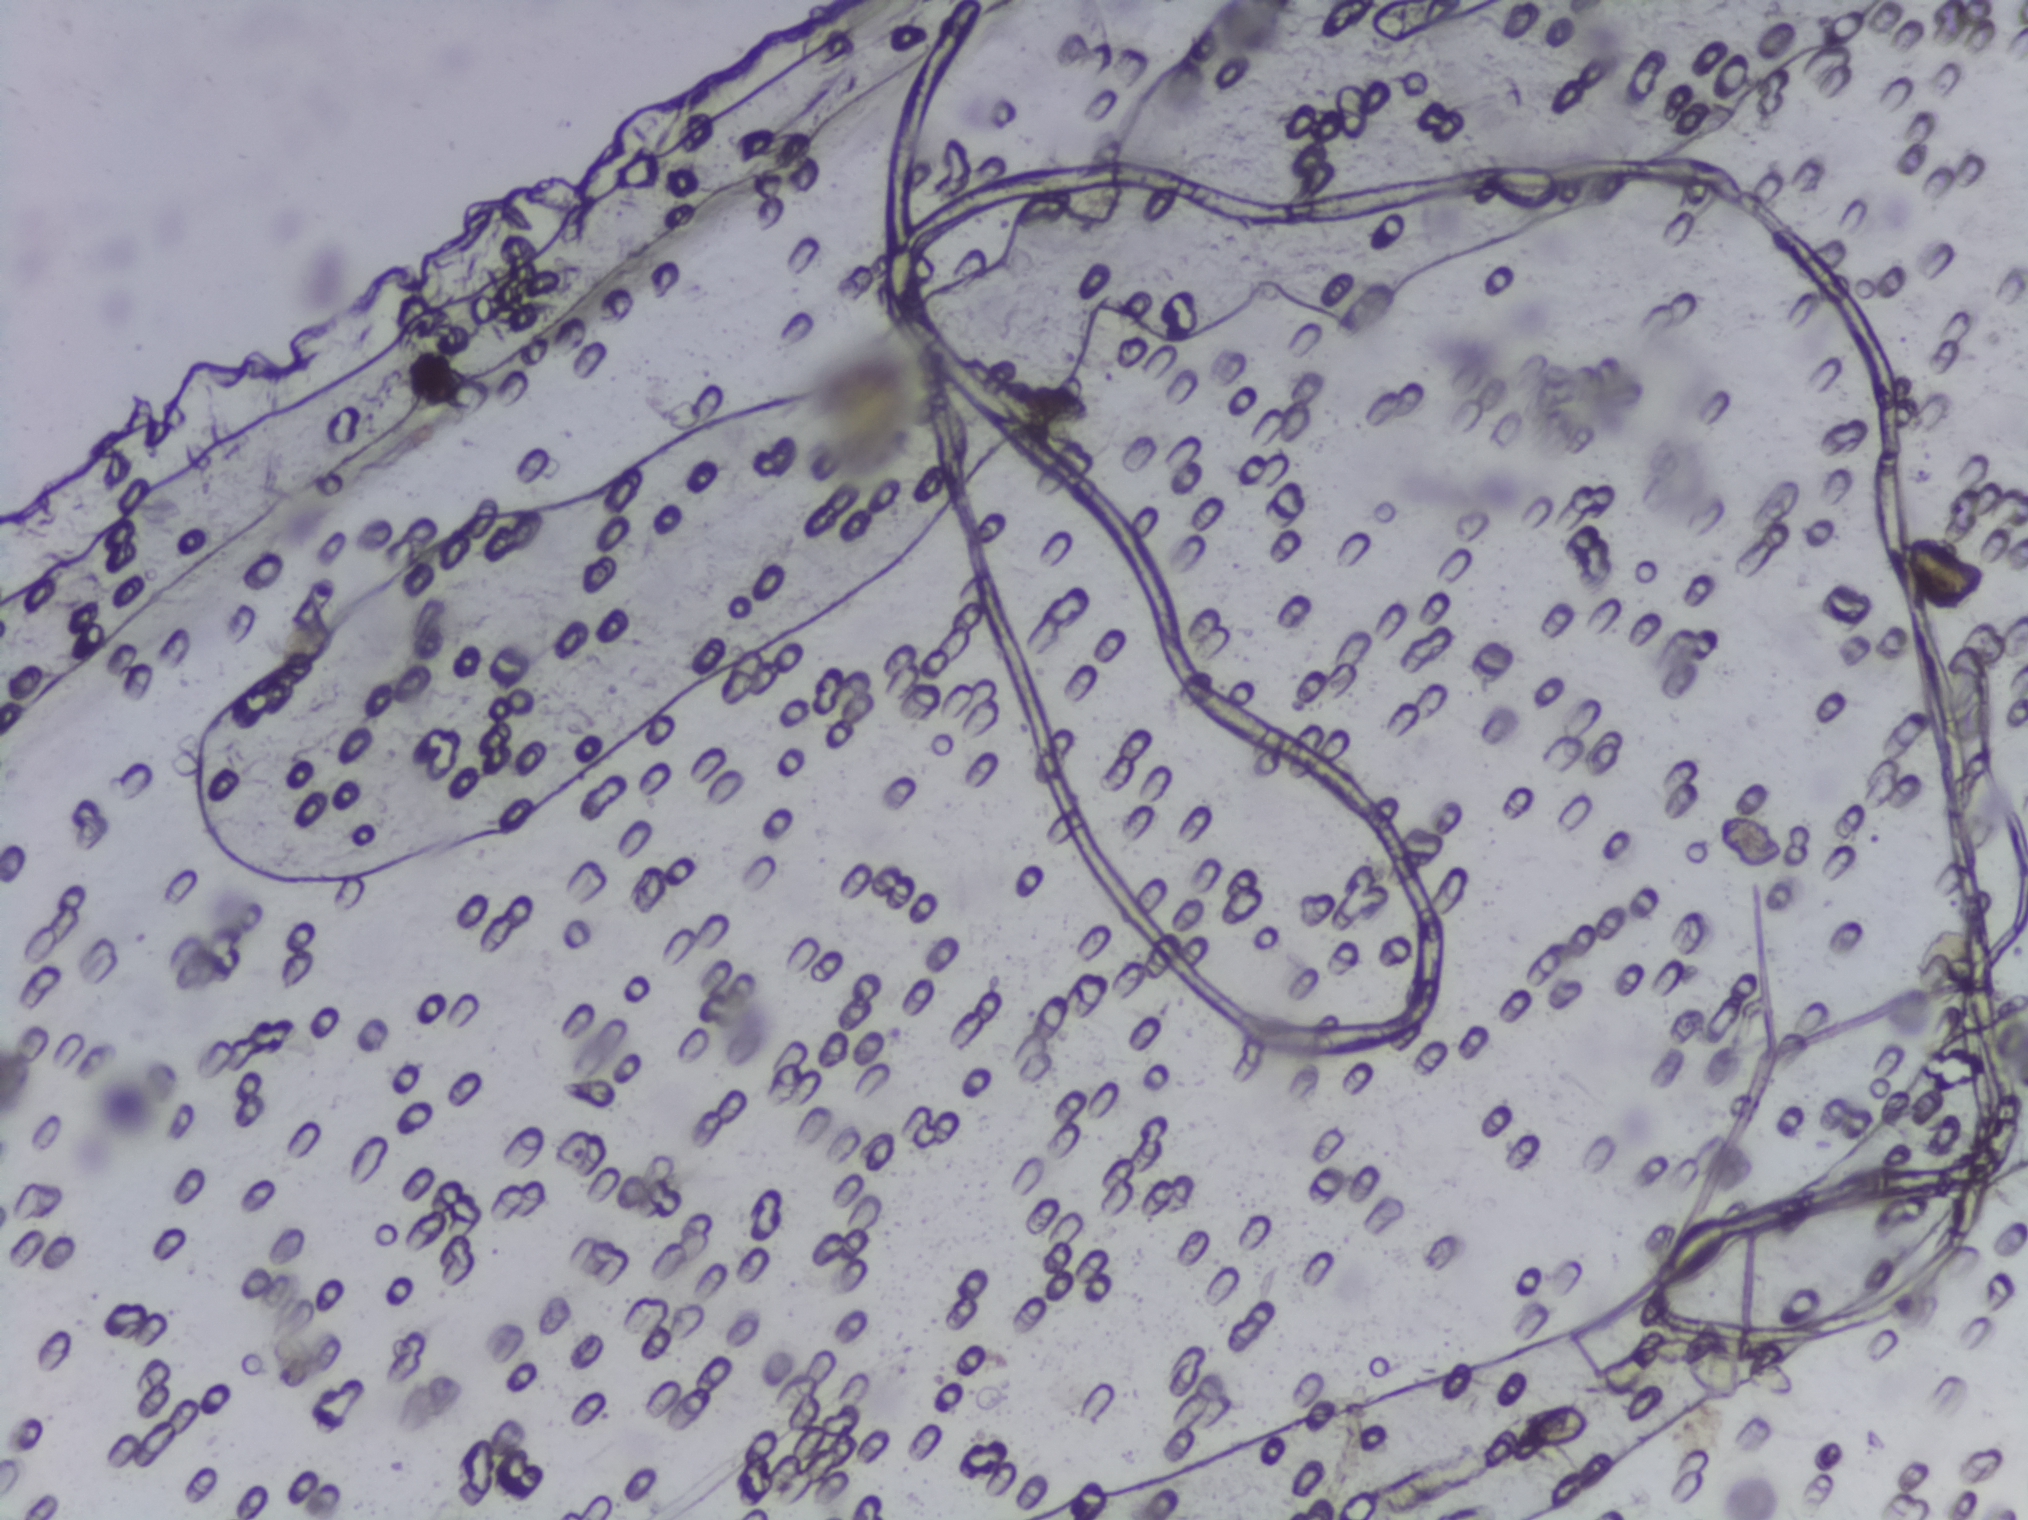
Urine filter membrane photographed through a 4× microscope objective. The image covers about 1.5 × 1.1 mm of the membrane.
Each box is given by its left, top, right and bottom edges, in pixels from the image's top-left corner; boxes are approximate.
Schistosoma eggs: none outlined.